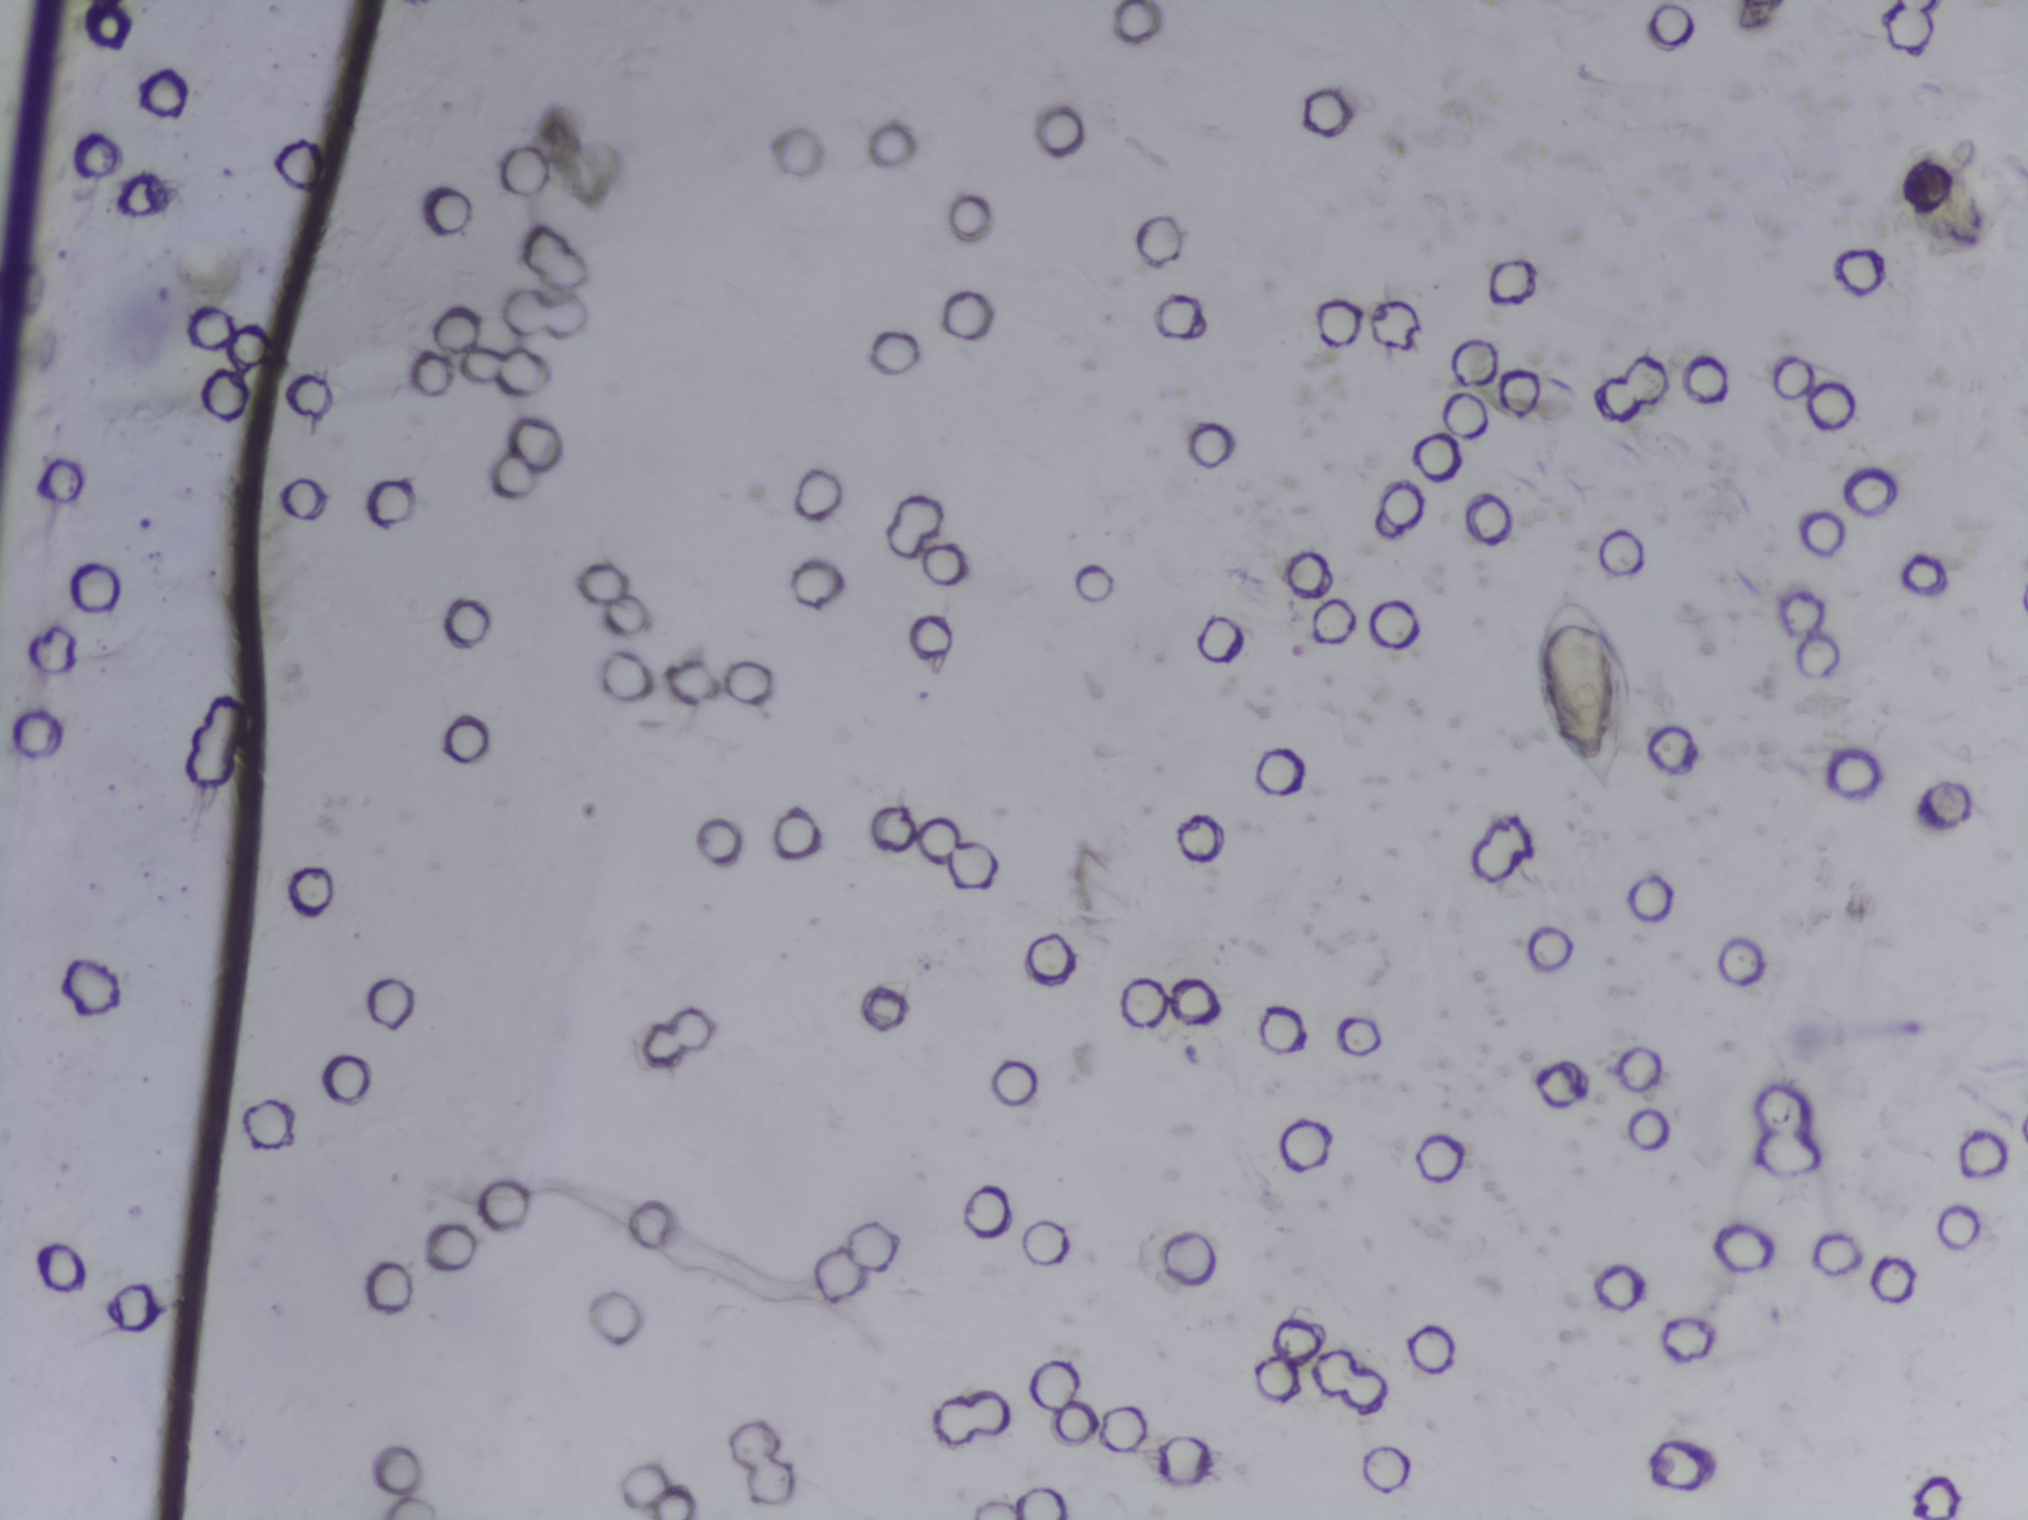
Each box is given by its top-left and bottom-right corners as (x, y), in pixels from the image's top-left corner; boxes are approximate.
Areas outlined as Schistosoma eggs: top-left (1532, 587), bottom-right (1631, 797). The marked pixels themselves, not the box around them, cover about 0.5% of the image. Eggs that touch can end up inside the same outlined area. Any one outlined egg may, rarely, be S. mansoni rather than S. haematobium.
Photomicrograph of a urine filtration membrane, 4× objective. Field of view: about 1.5 mm wide and 1.1 mm high.